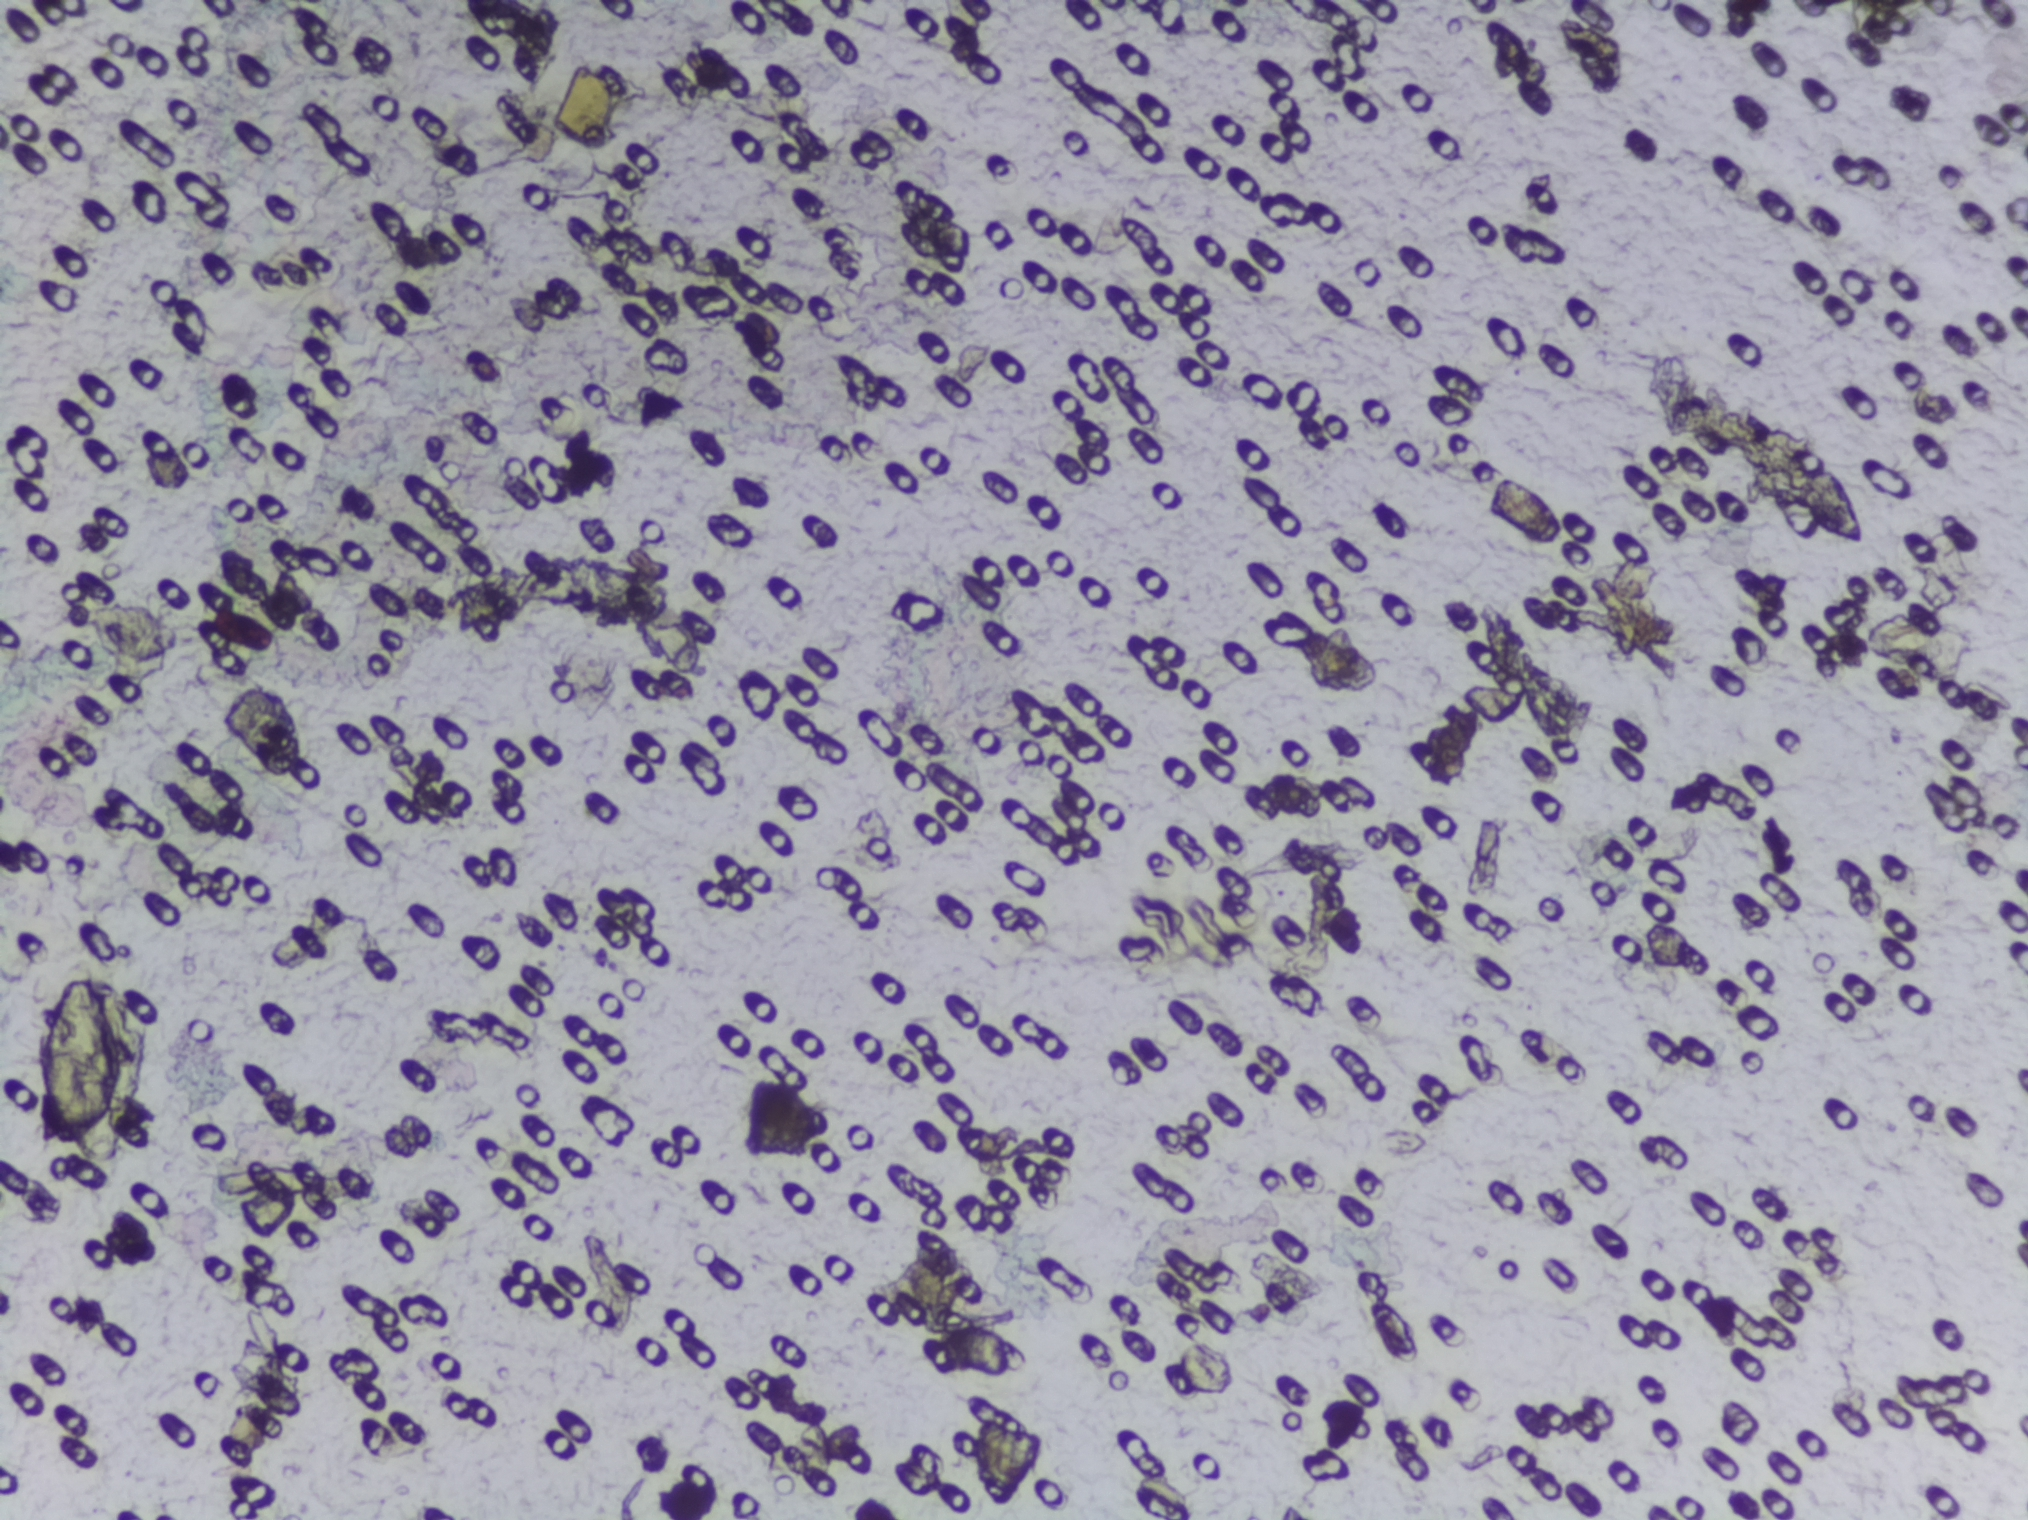
Urine filtration membrane under a 4× objective, photographed by an automated digital microscope. The field of view is about 1.5 mm × 1.1 mm.
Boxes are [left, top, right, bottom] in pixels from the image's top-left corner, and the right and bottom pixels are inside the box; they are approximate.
{"schistosoma_egg_areas_xyxy_px": [[28, 957, 166, 1219], [1714, 404, 1886, 570]]}
About 1.6% of the image's pixels are marked (the marked pixels themselves, not the boxes around them). A single outlined area may contain several eggs.